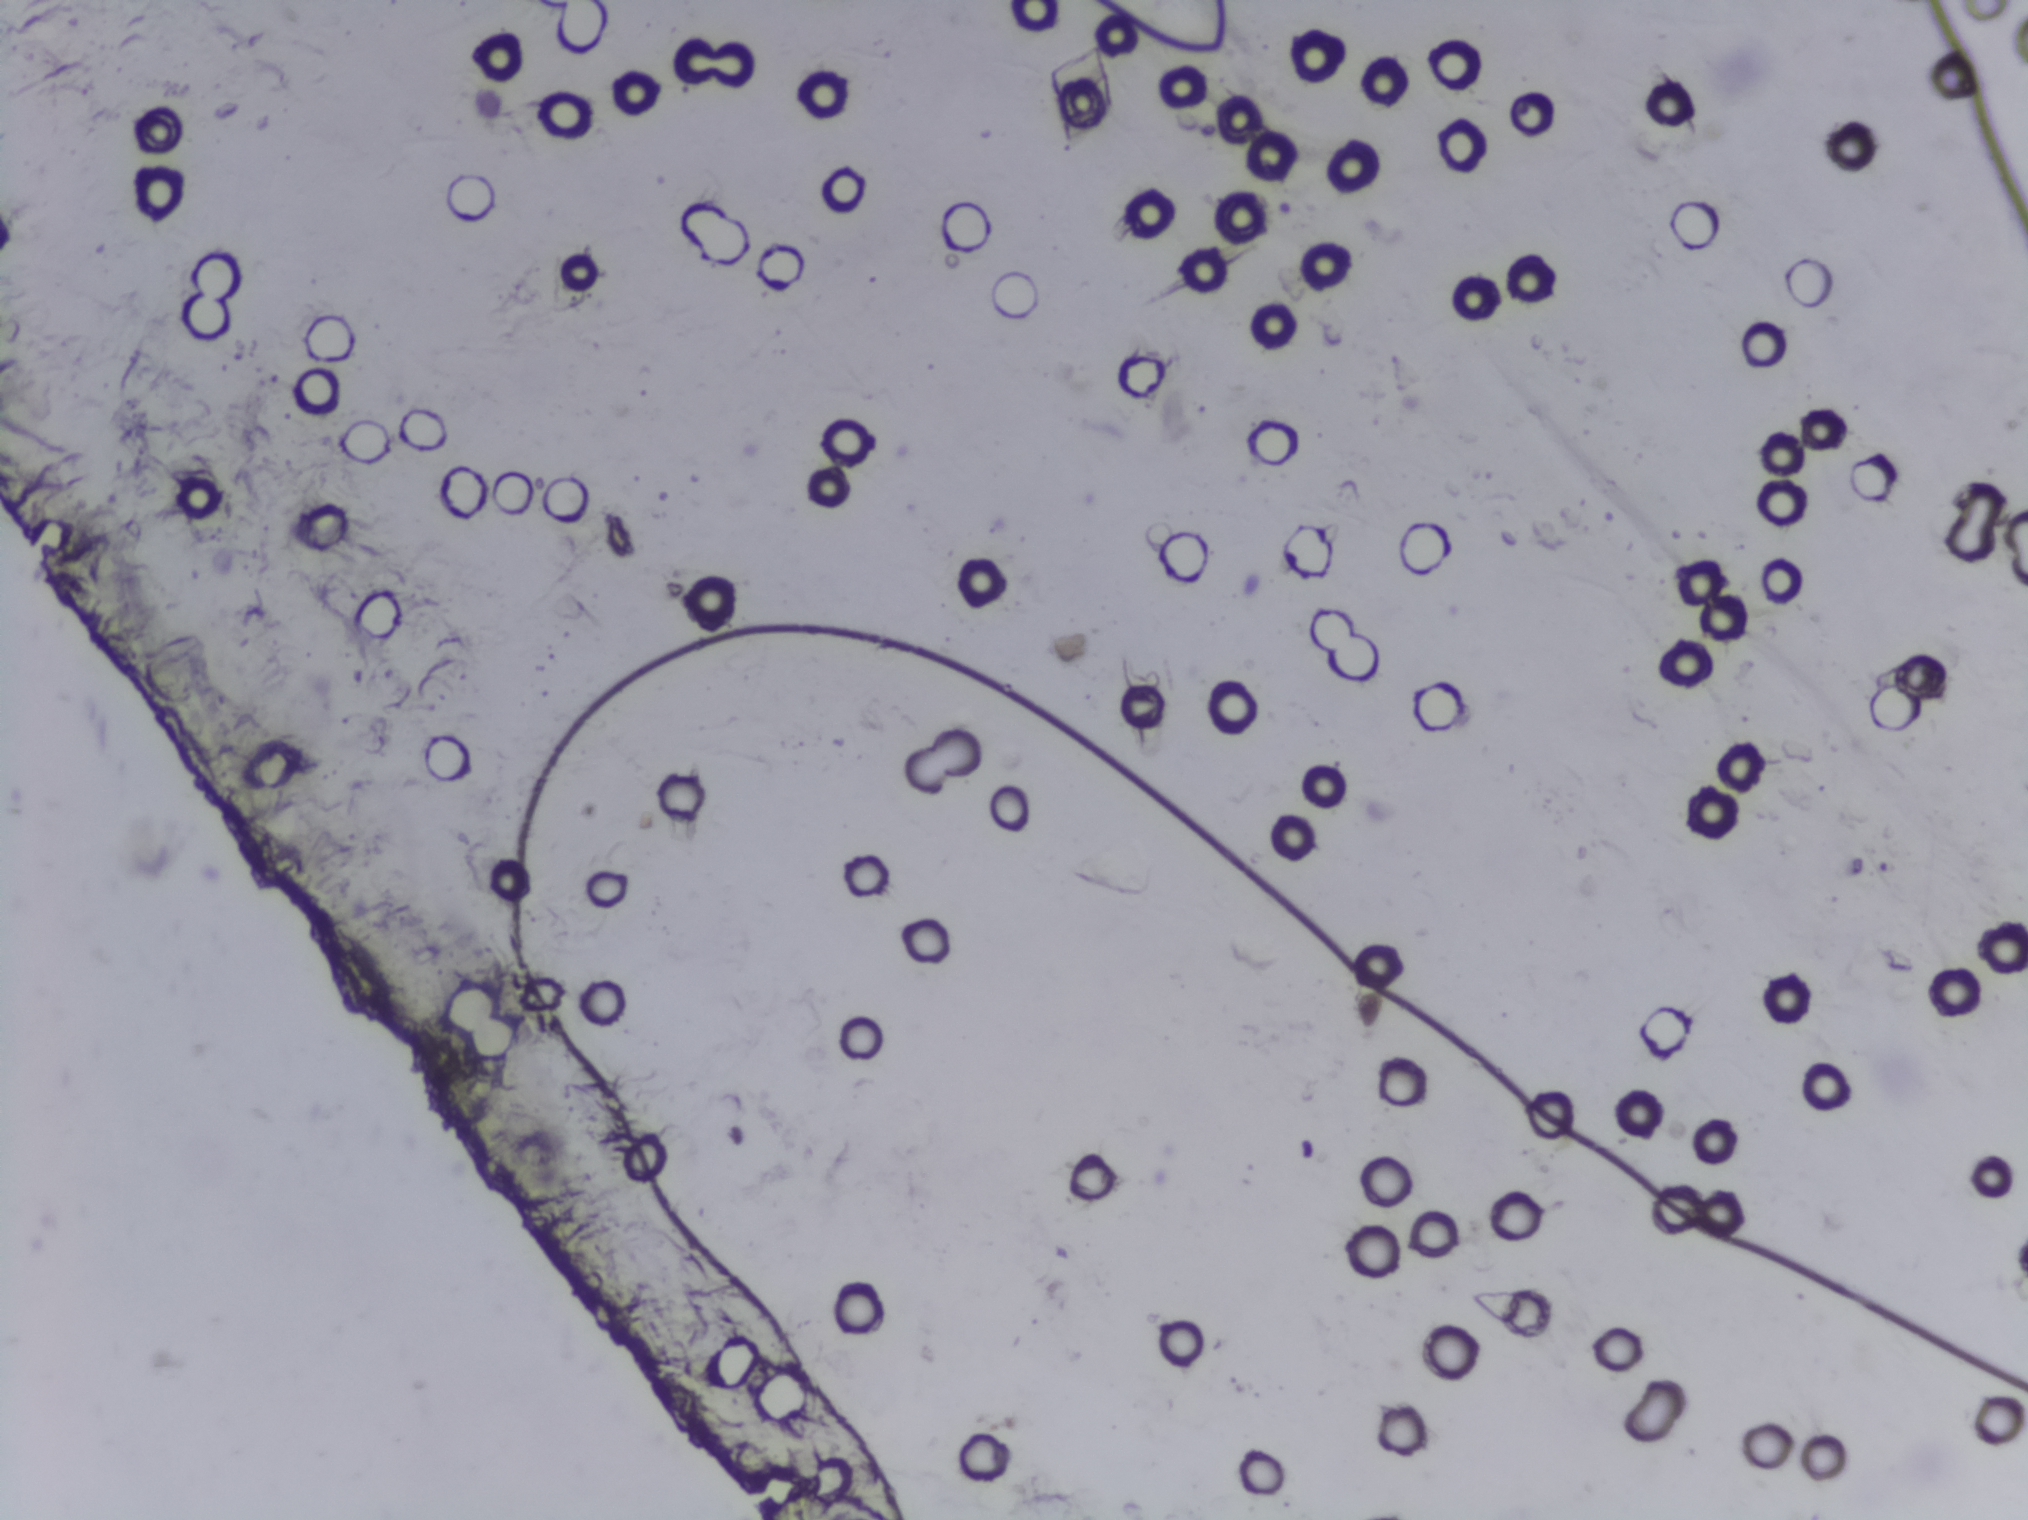
Photomicrograph of a urine filtration membrane, 4× objective.
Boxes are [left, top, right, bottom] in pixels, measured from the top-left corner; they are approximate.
The expert annotation outlines no Schistosoma egg in this image.